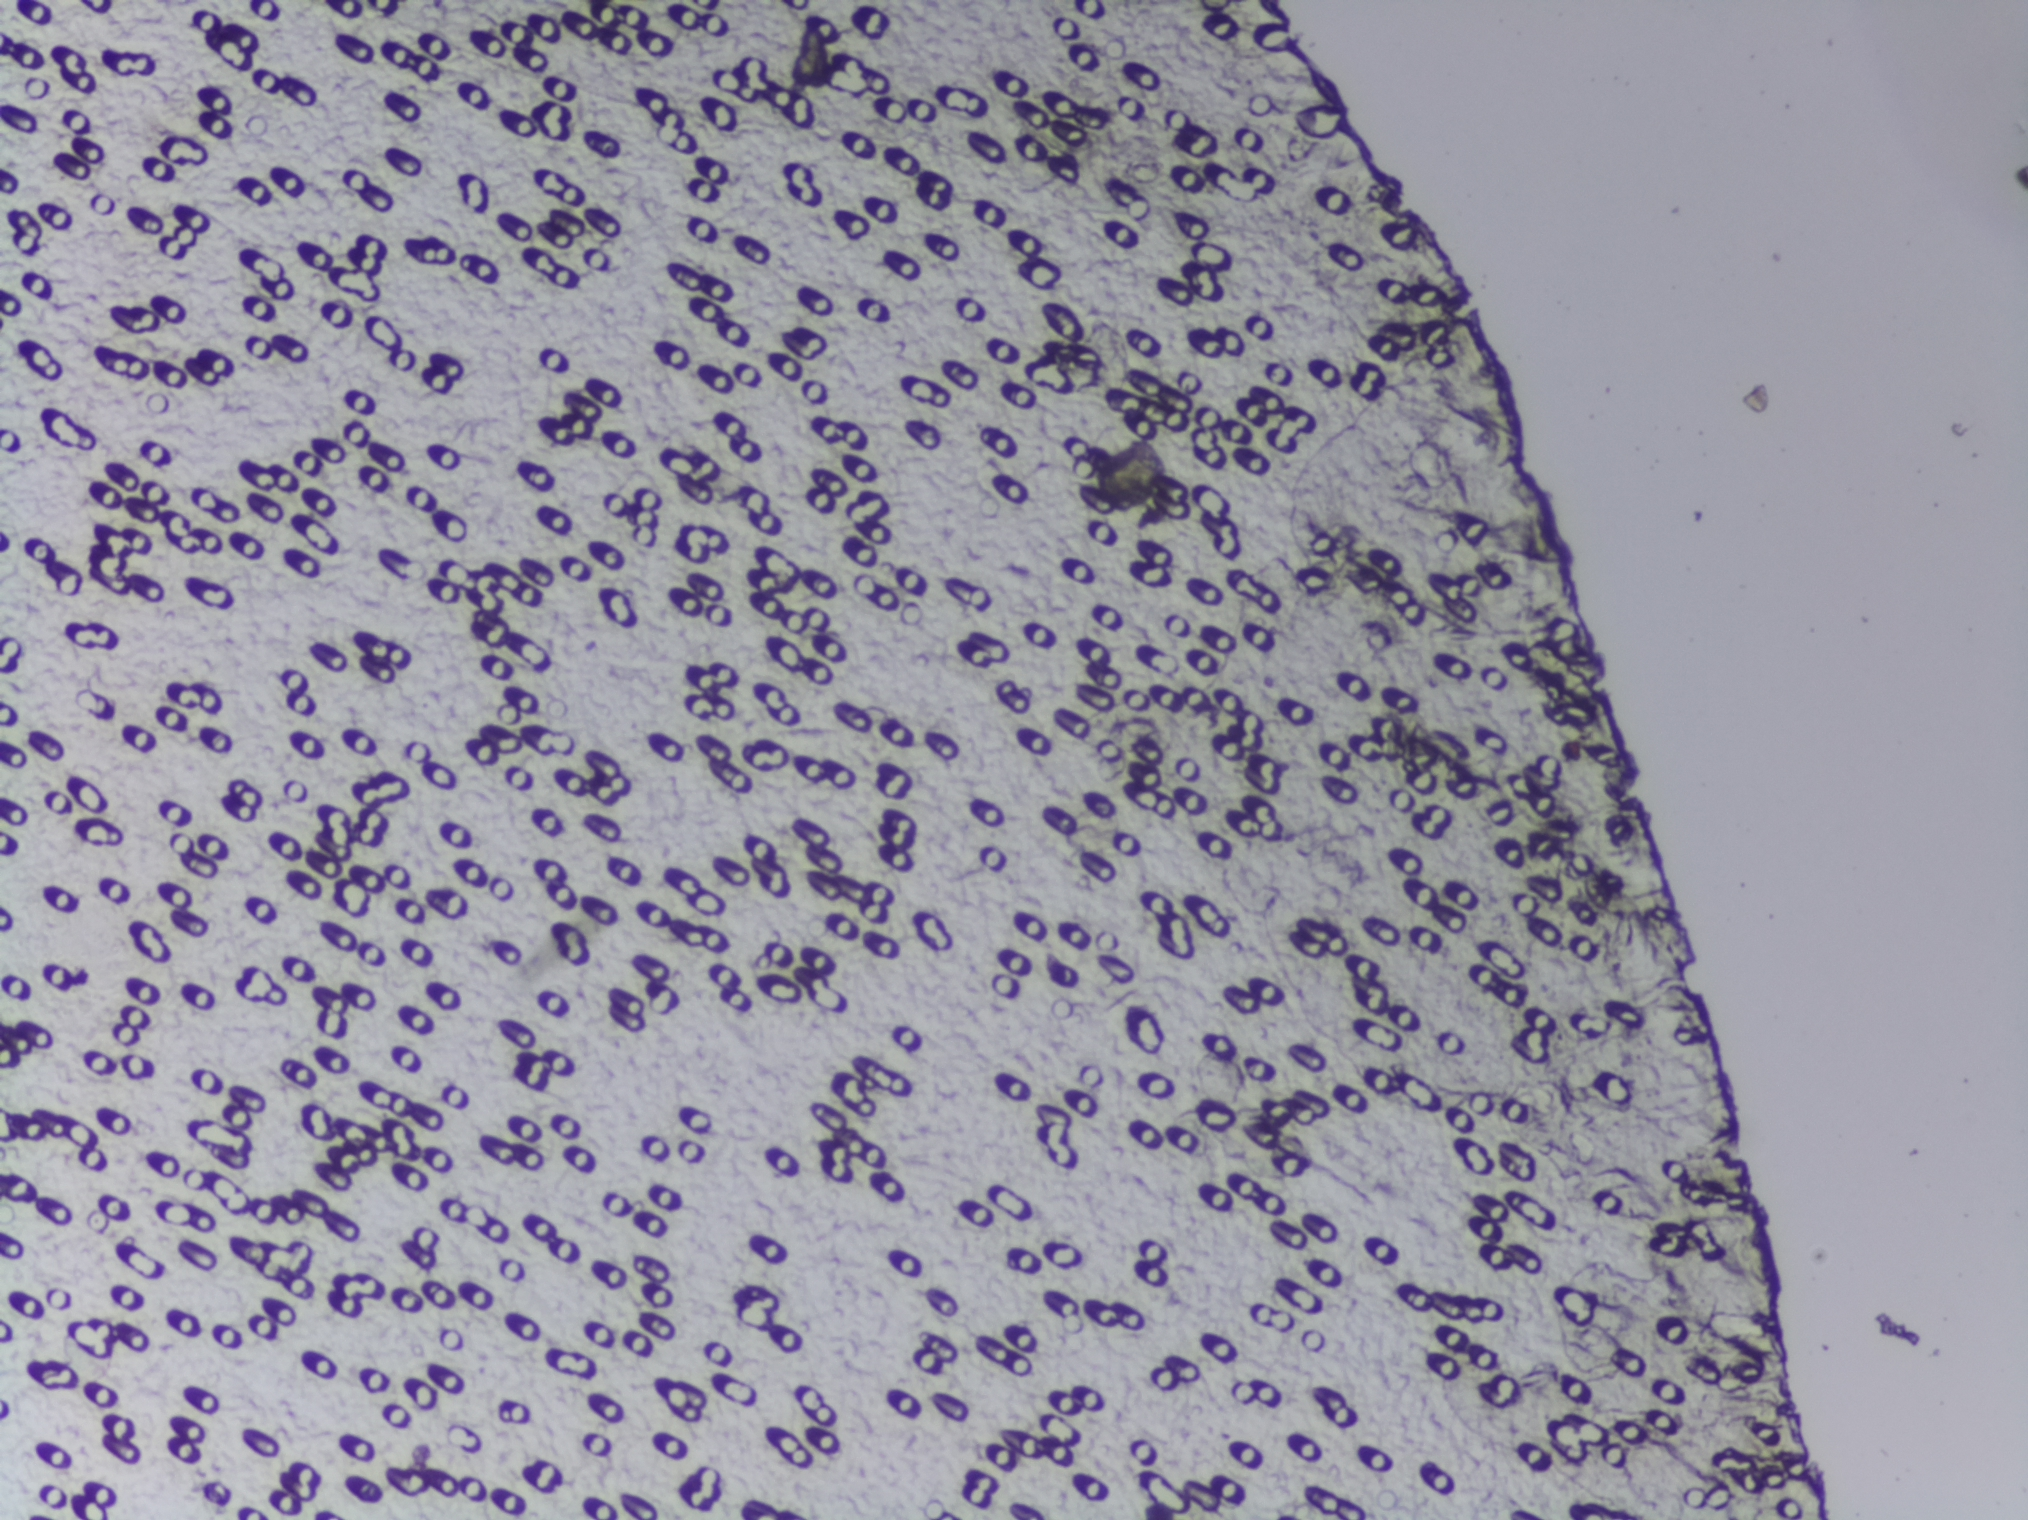
One field of view of a urine filter membrane, 4× objective, 2028 × 1520 pixels.
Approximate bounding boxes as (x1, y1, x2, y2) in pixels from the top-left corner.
Schistosoma eggs: none outlined.